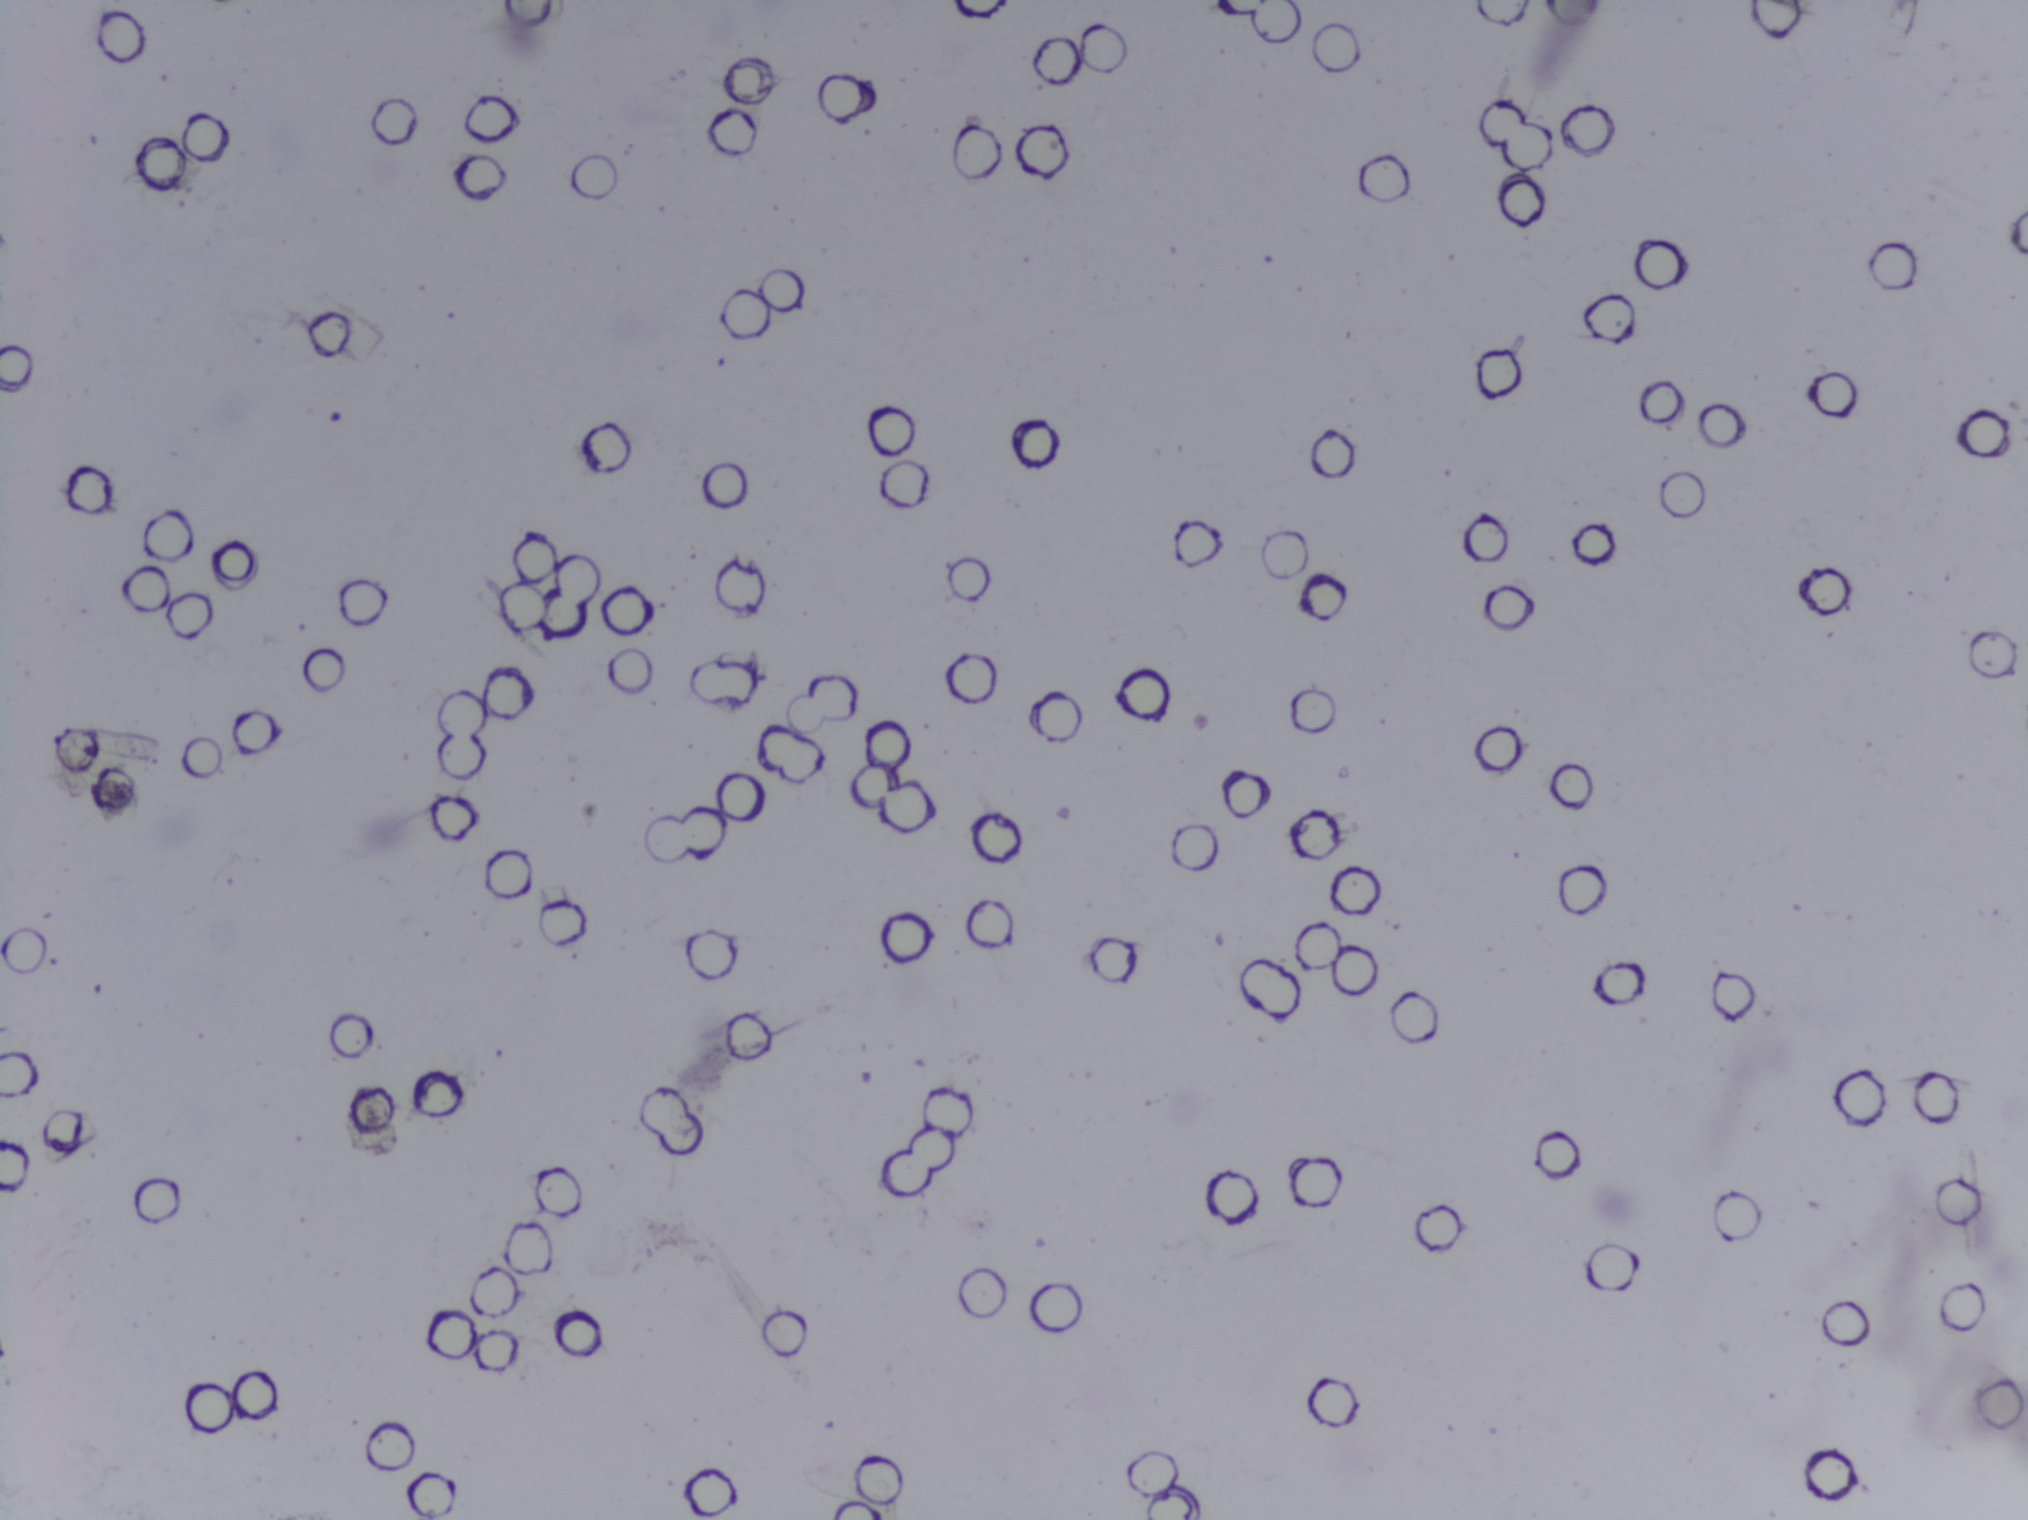
Microscope photograph (4× objective) of a membrane that a urine sample was filtered through.
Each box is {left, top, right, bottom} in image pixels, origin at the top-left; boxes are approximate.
The expert annotation outlines no Schistosoma egg in this image.